Microscope photograph (4× objective) of a membrane that a urine sample was filtered through.
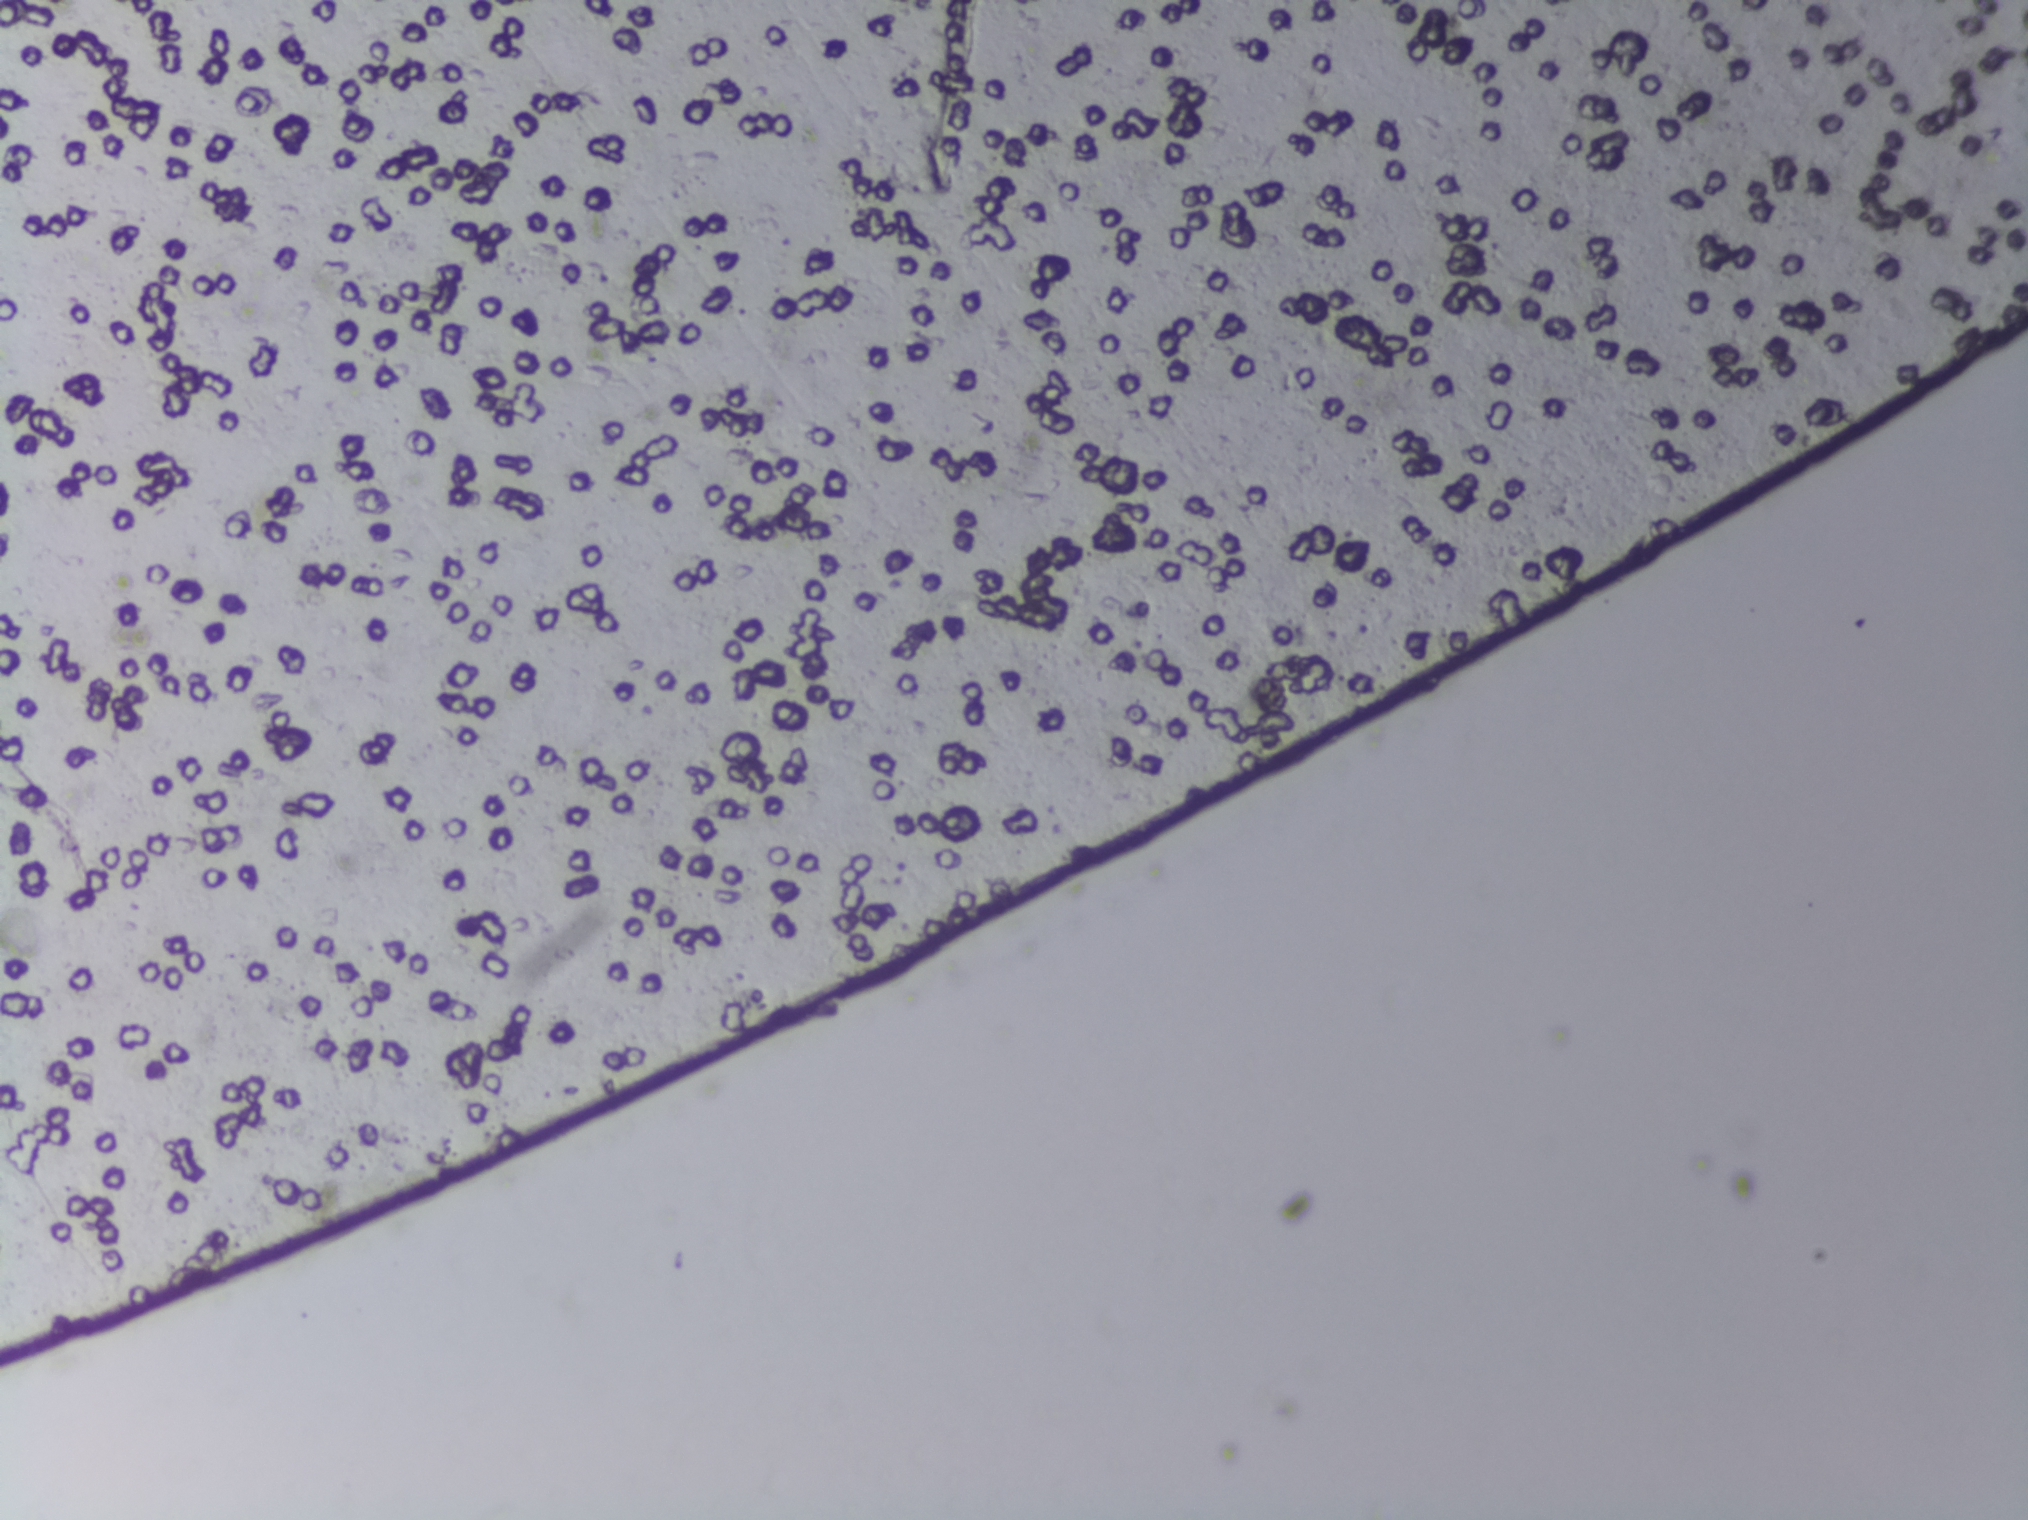
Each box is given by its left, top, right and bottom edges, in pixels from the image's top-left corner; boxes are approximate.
No area of this image was outlined as a Schistosoma egg.